One field of view of a urine filter membrane, 4× objective, 2028 × 1520 pixels. Field of view: about 1.5 mm wide and 1.1 mm high.
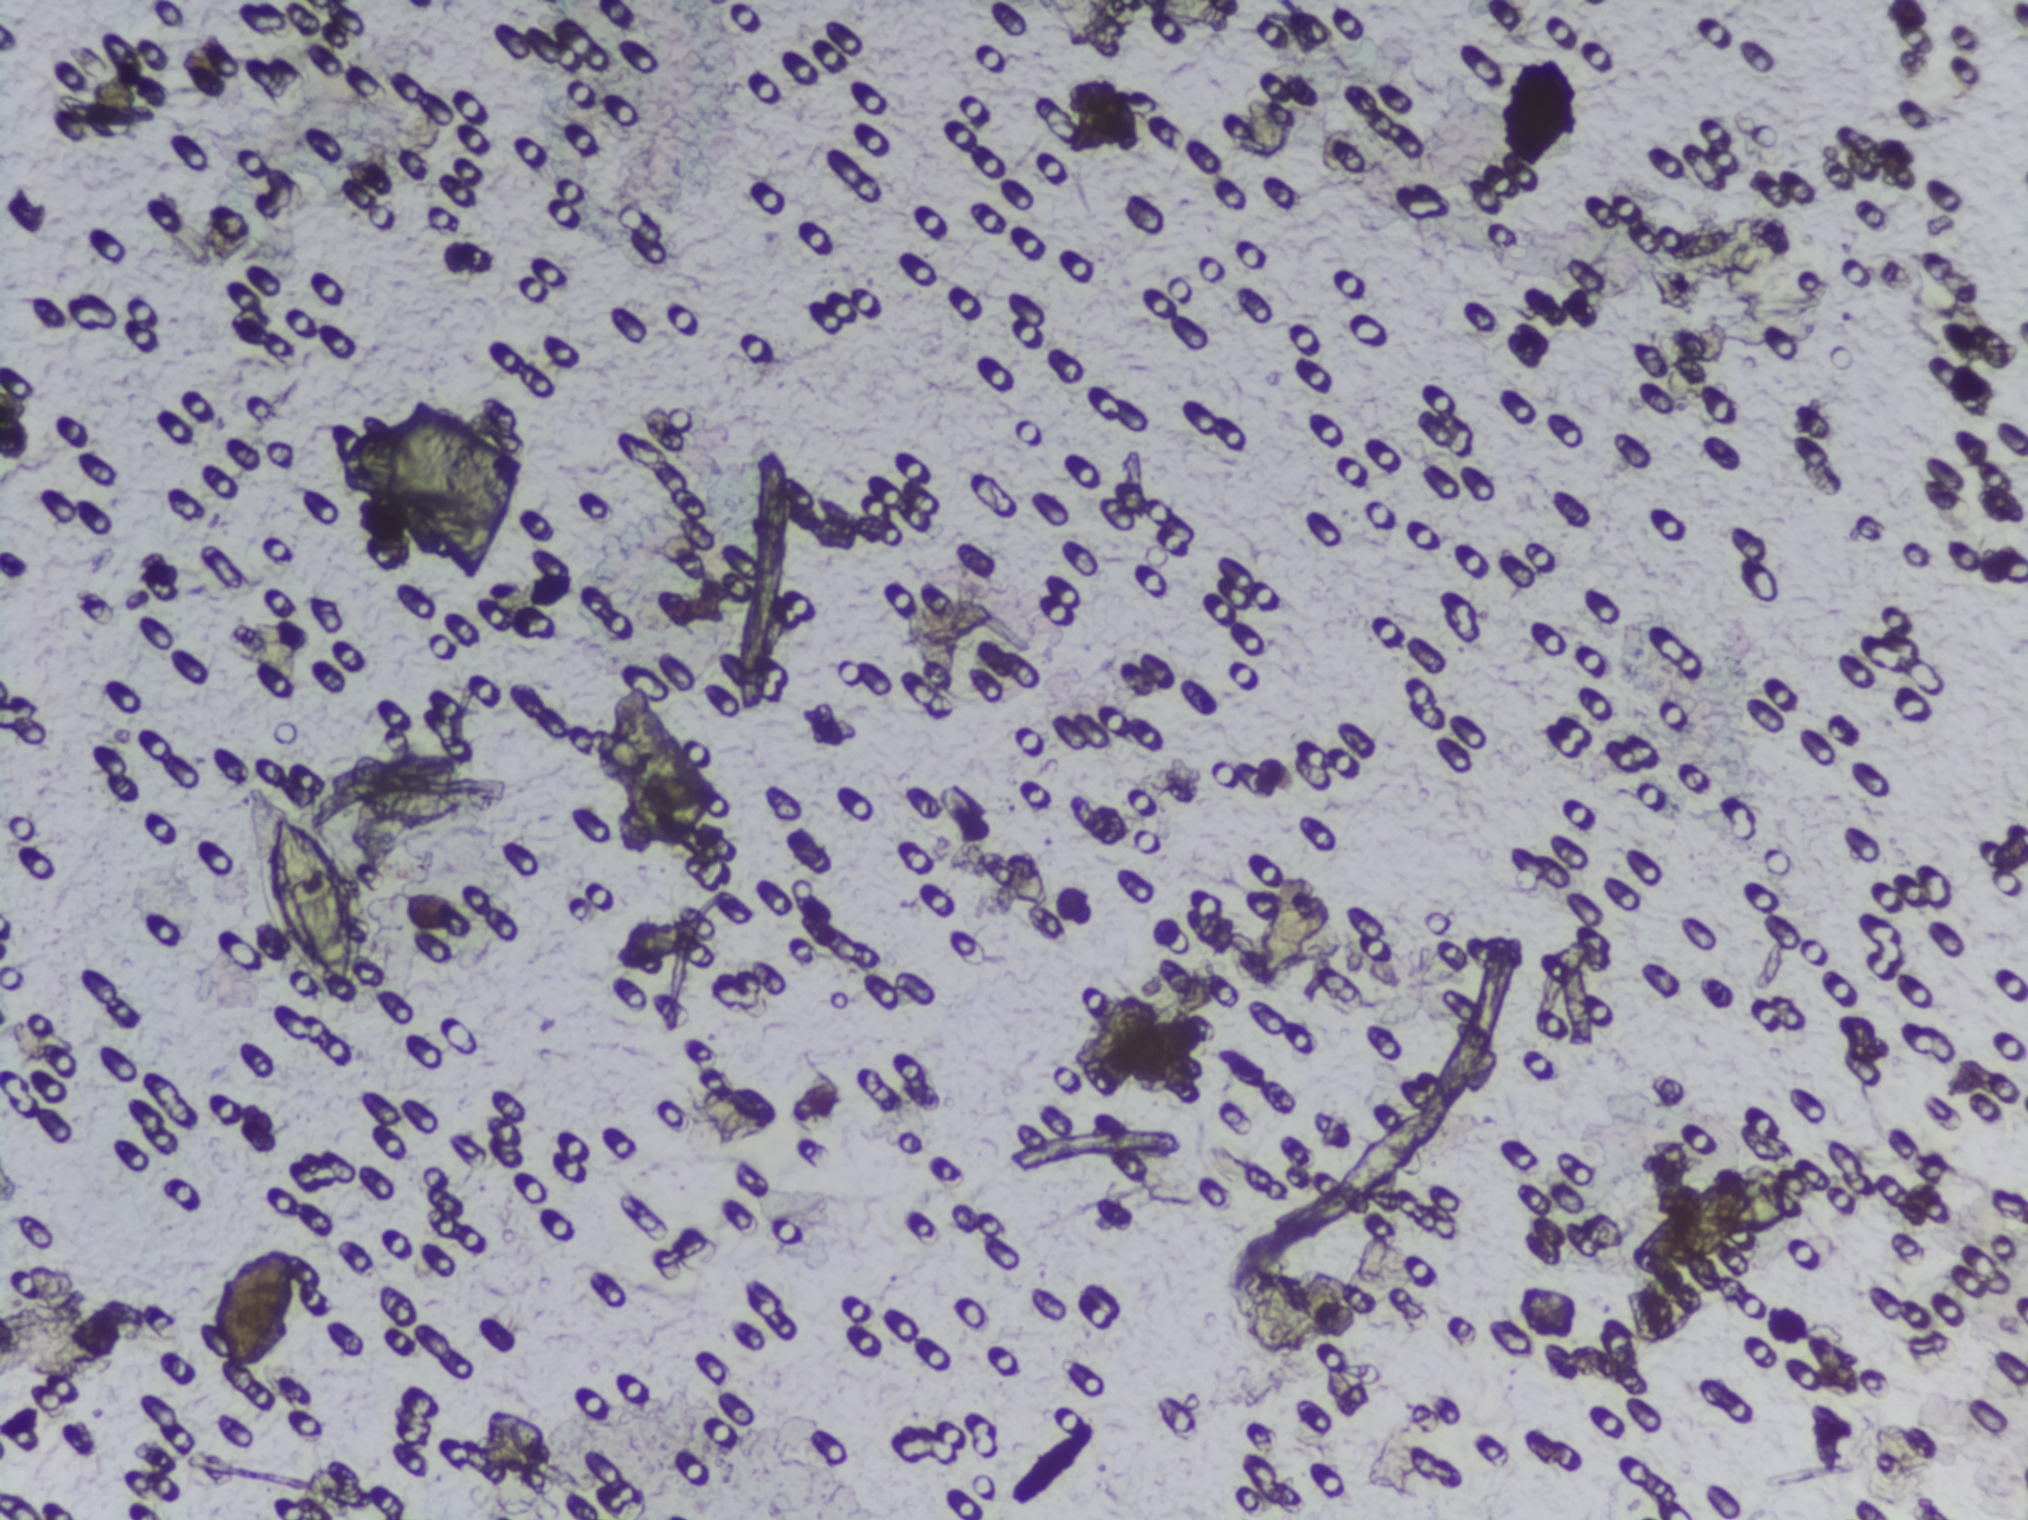
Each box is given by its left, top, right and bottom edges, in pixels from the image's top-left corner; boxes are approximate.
Two areas of this image are outlined as Schistosoma eggs, from left to right: (left=238, top=778, right=251, bottom=784) and (left=253, top=785, right=394, bottom=1011). A single outlined area may contain several eggs.